Photomicrograph of a urine filtration membrane, 4× objective. The field of view is about 1.5 mm × 1.1 mm.
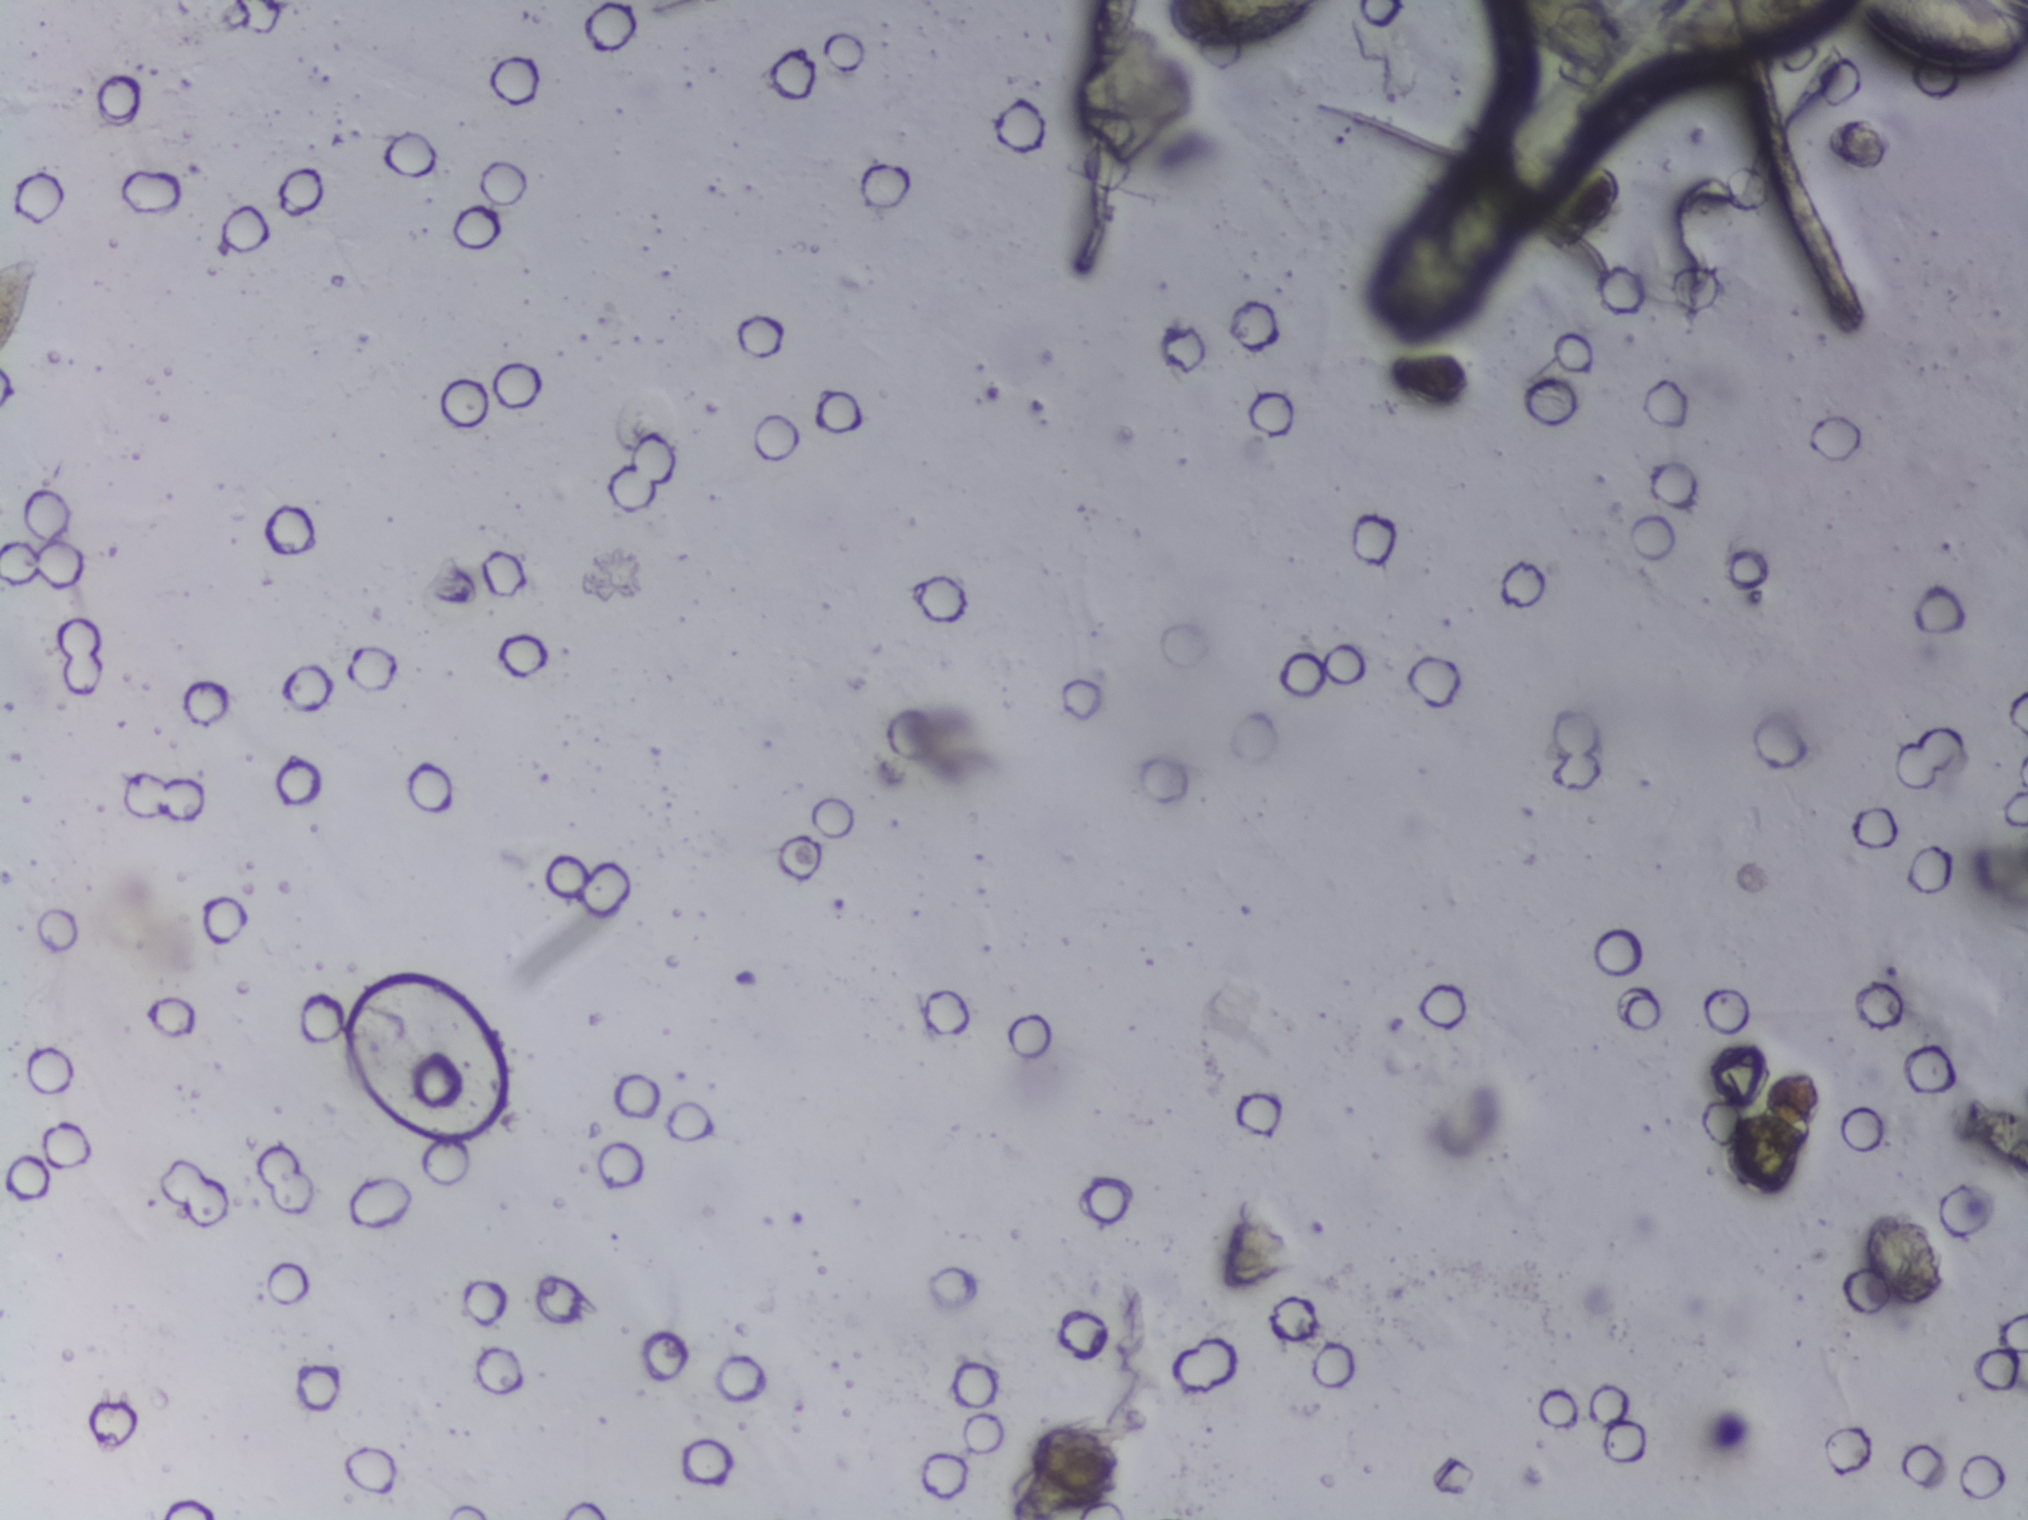
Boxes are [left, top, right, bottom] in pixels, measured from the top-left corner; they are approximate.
Schistosoma eggs, outlined areas: [0, 253, 39, 356] (reaching the left edge of the frame); [1165, 0, 1330, 46] (reaching the top edge of the frame); [1423, 115, 1515, 283]; [1476, 0, 1625, 75] (reaching the top edge of the frame); [1656, 0, 2027, 71] (reaching the top and right edges of the frame). About 1.6% of the image's pixels are marked (the marked pixels themselves, not the boxes around them). Eggs that touch can end up inside the same outlined area. Any one outlined egg may, rarely, be S. mansoni rather than S. haematobium.